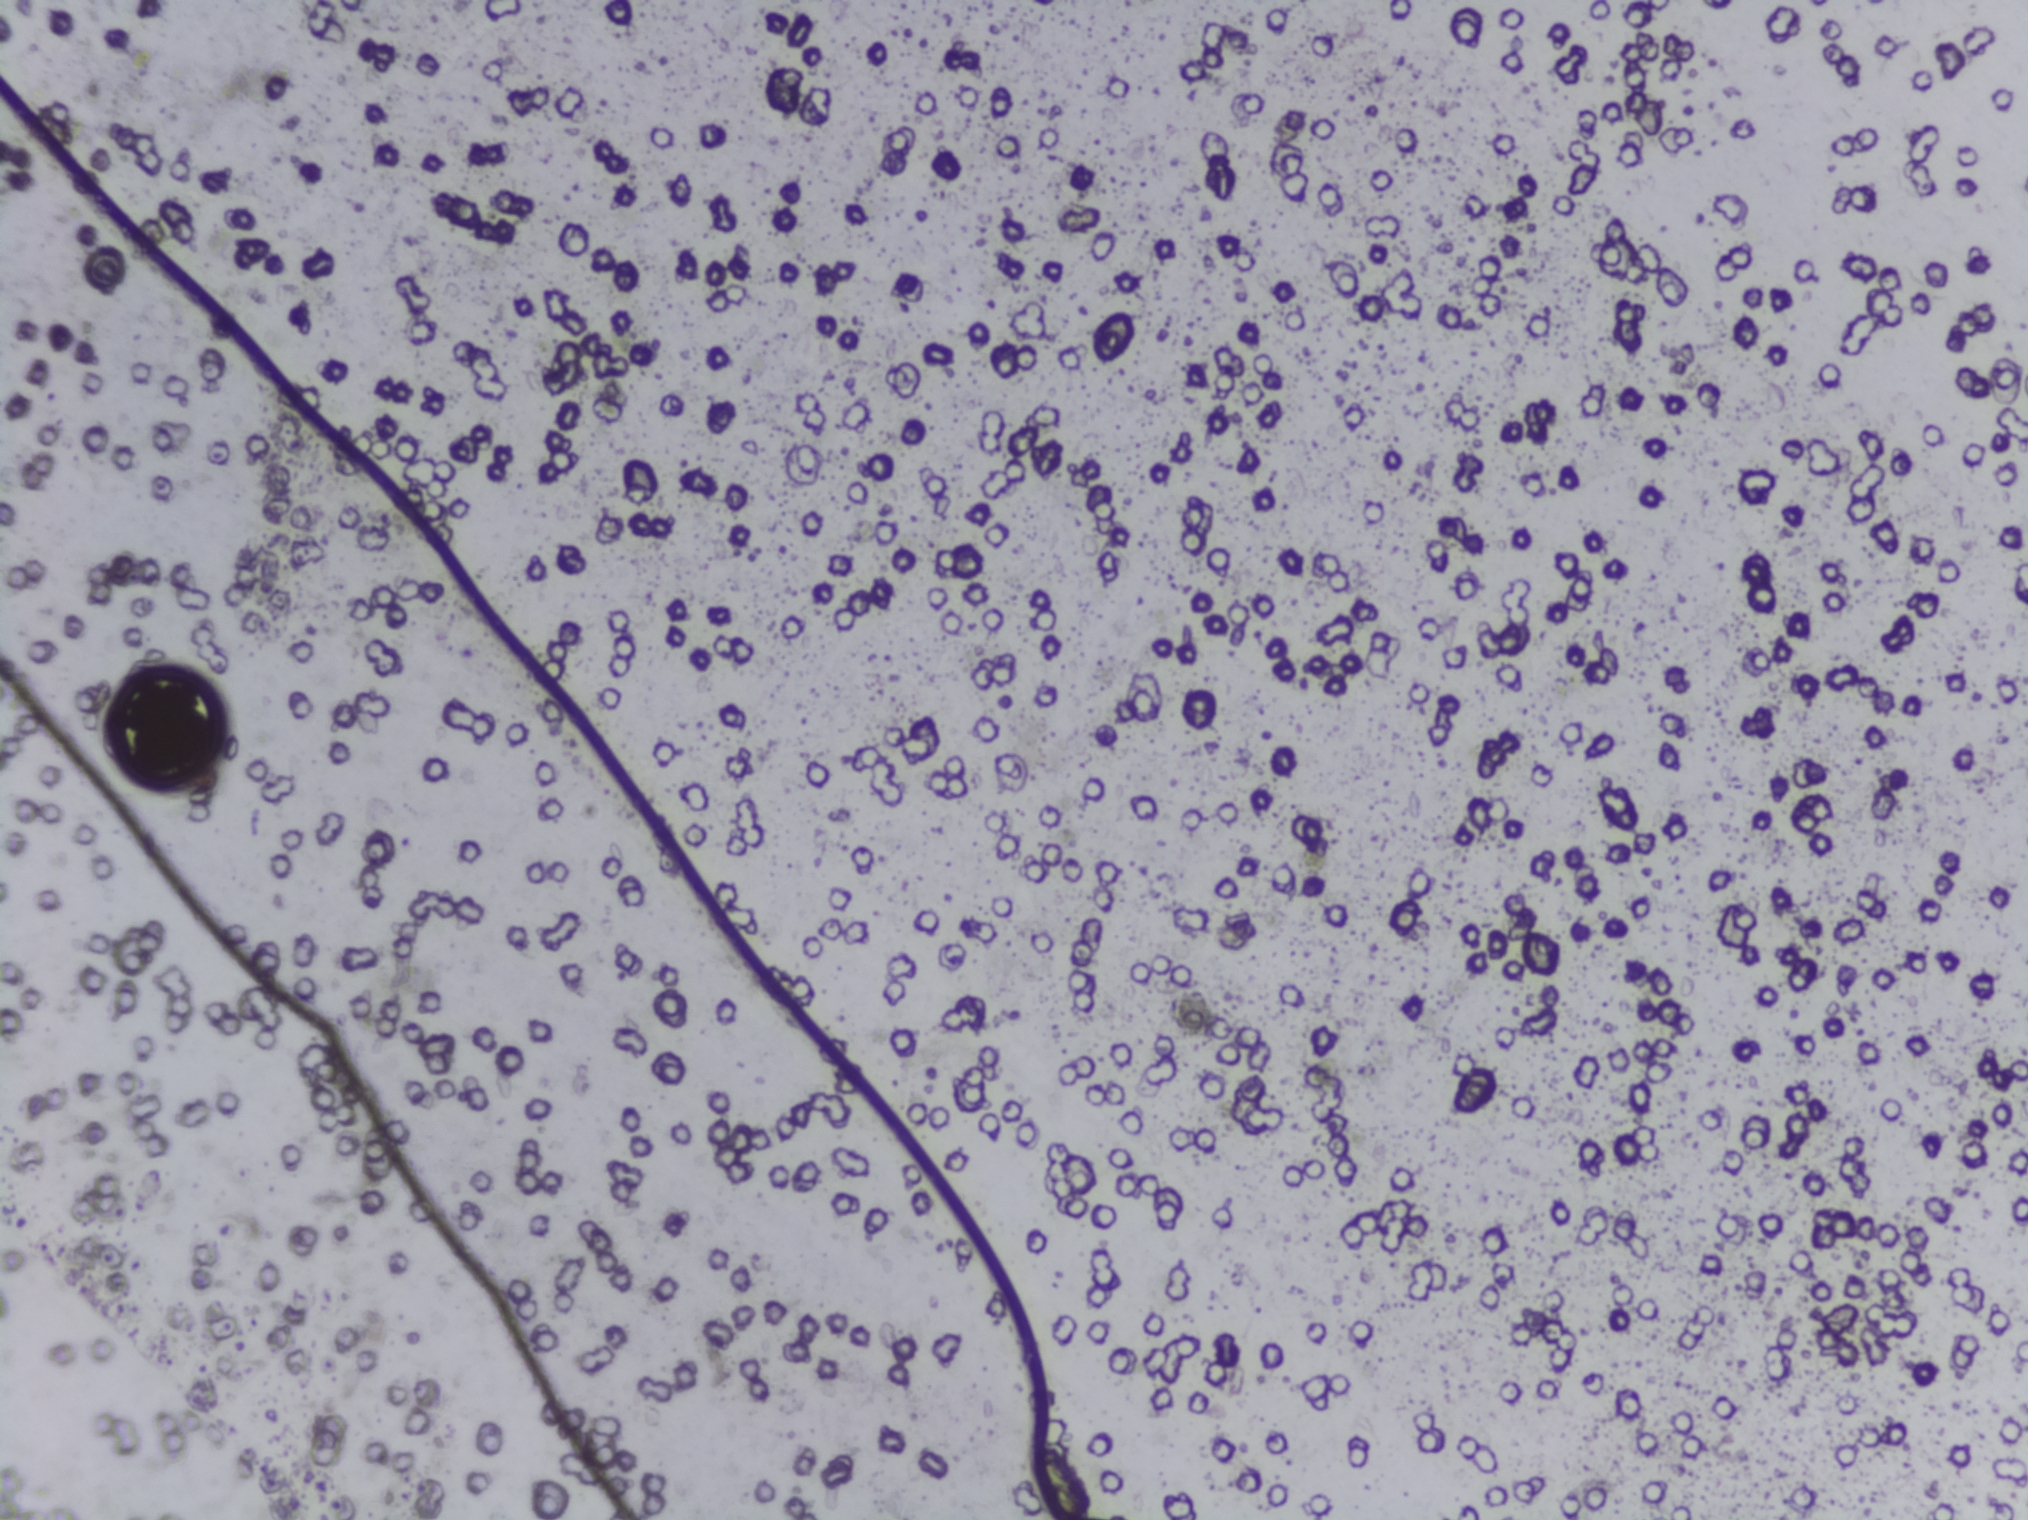
Urine filter membrane photographed through a 4× microscope objective.
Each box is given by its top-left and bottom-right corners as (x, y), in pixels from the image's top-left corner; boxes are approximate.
The expert annotation marks no Schistosoma egg in this field of view.